One field of view of a urine filter membrane, 4× objective, 2028 × 1520 pixels.
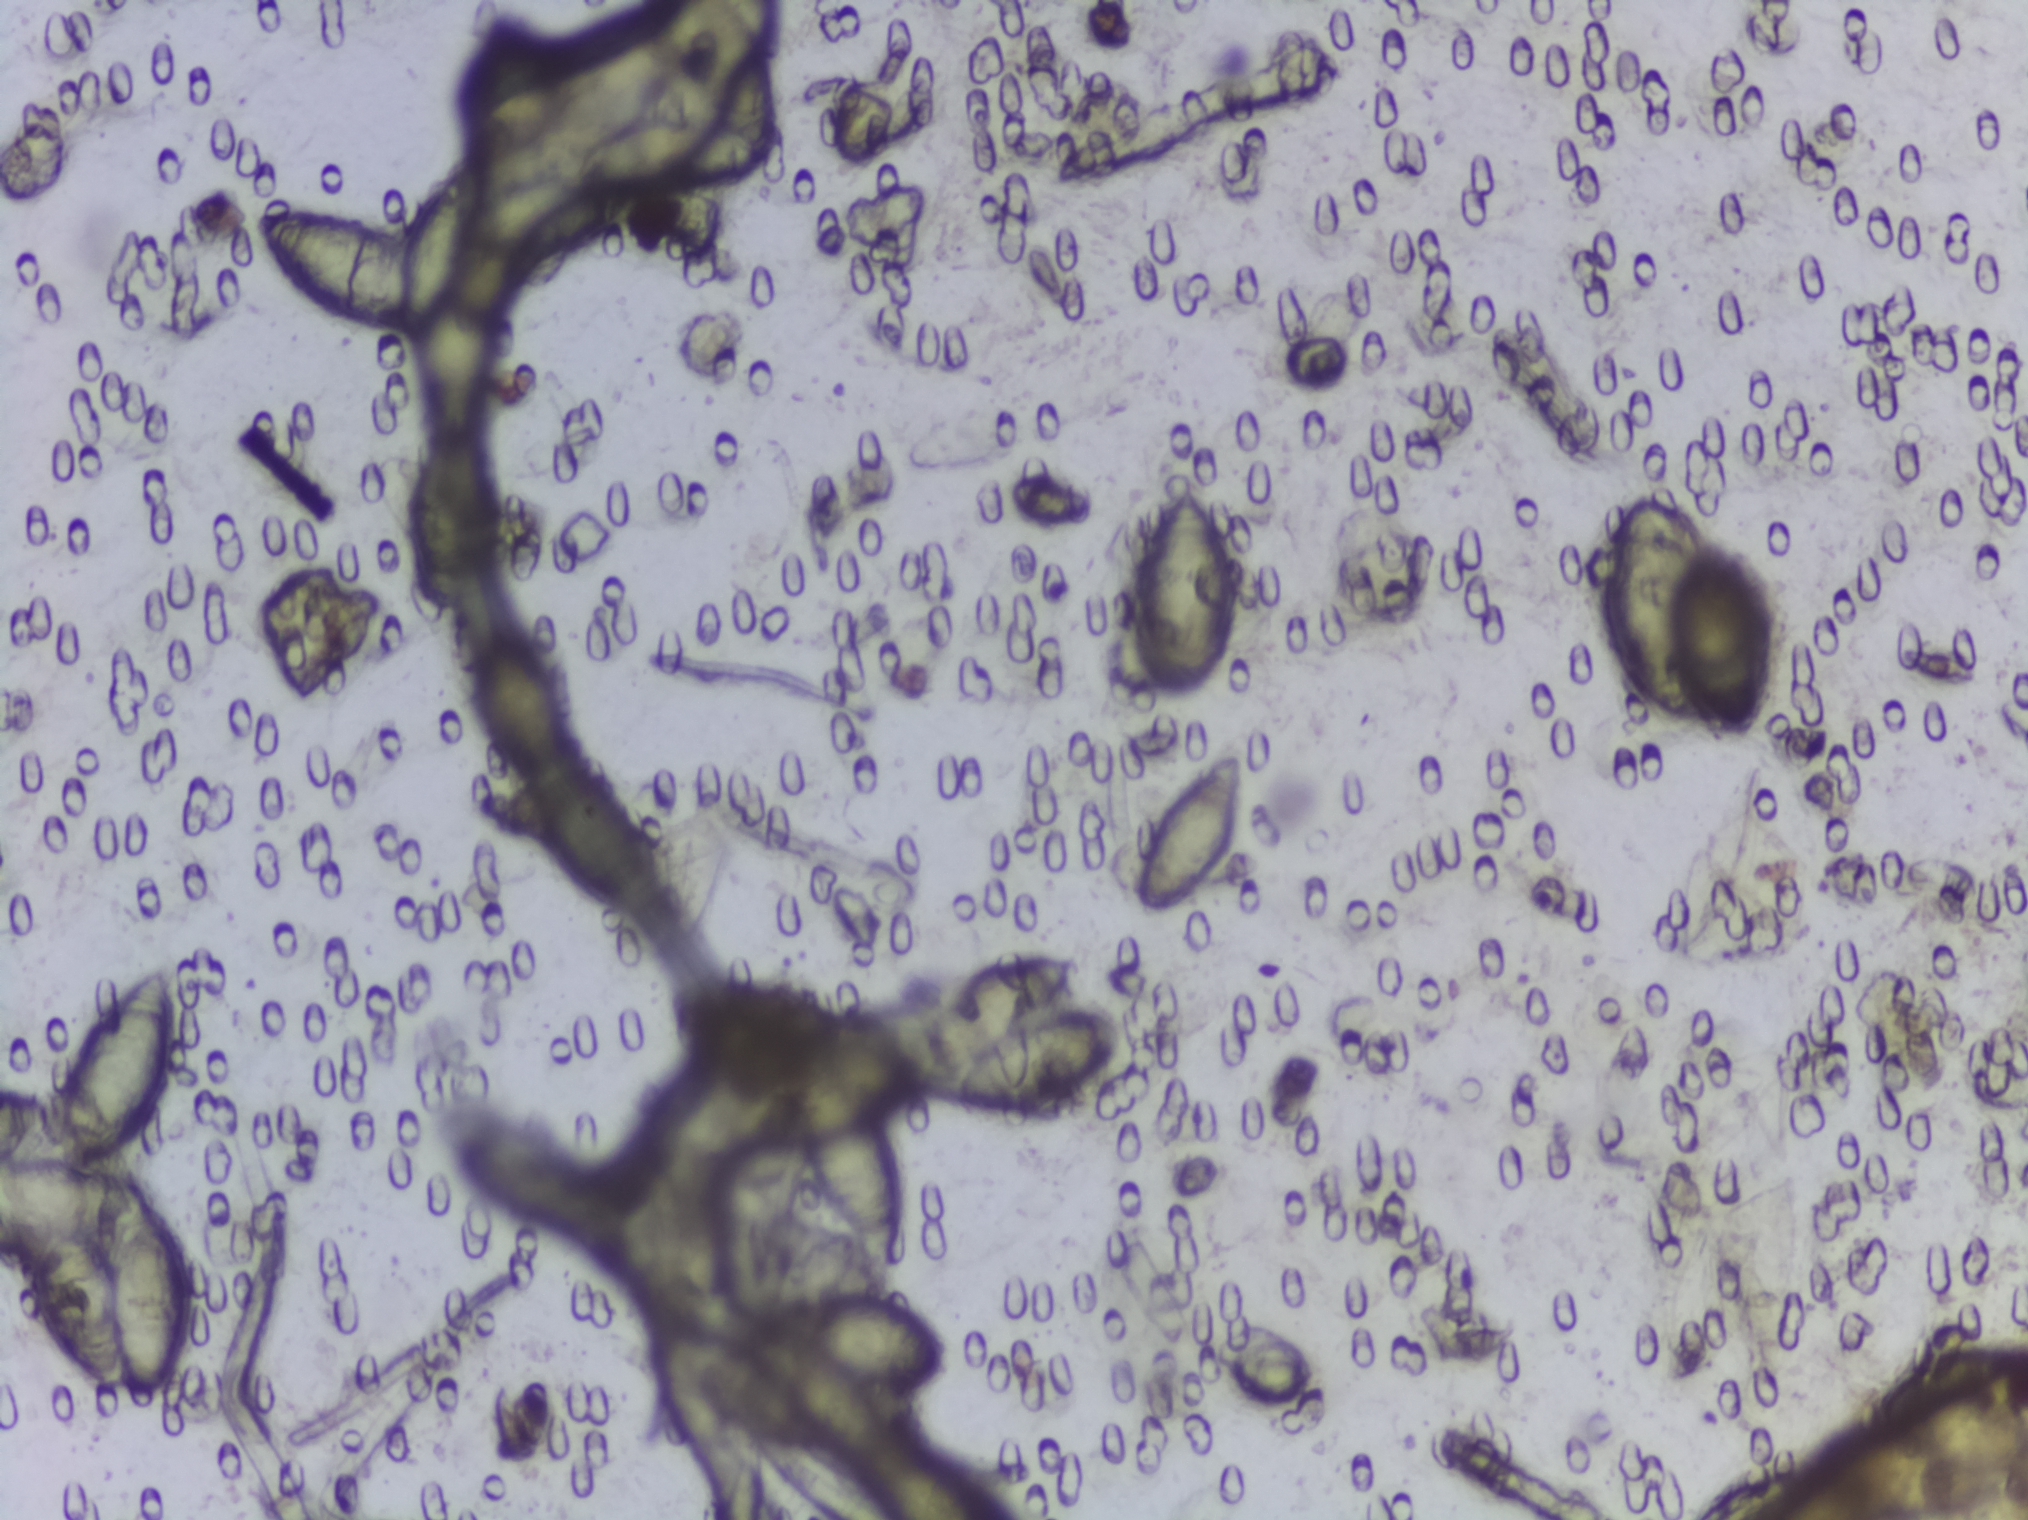
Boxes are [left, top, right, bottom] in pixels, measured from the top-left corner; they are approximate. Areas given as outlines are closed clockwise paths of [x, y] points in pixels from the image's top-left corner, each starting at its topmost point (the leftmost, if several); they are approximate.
Outlined Schistosoma egg areas, left to right:
1. box [0, 967, 191, 1396] (eggs clustered together; reaching the left edge of the frame)
2. box [0, 1087, 49, 1155] (reaching the left edge of the frame)
3. outline [709, 0], [771, 0], [771, 44], [763, 54], [772, 79], [772, 118], [760, 172], [680, 191], [615, 191], [620, 211], [604, 230], [584, 240], [508, 250], [499, 320], [465, 390], [439, 380], [422, 340], [409, 345], [399, 328], [360, 328], [310, 303], [281, 278], [257, 243], [258, 214], [280, 205], [326, 207], [400, 235], [436, 178], [489, 143], [478, 123], [478, 99], [483, 24], [490, 13], [505, 13], [522, 29], [542, 85], [545, 45], [559, 38], [648, 37], [700, 62] (eggs clustered together; reaching the top edge of the frame)
4. box [409, 424, 493, 609]
5. outline [494, 631], [538, 655], [560, 694], [565, 755], [602, 775], [632, 813], [650, 864], [643, 905], [597, 899], [539, 844], [523, 788], [486, 743], [475, 703], [478, 670]
6. outline [1033, 954], [1069, 954], [1079, 959], [1079, 974], [1070, 990], [1018, 1025], [1057, 1016], [1118, 1022], [1125, 1050], [1109, 1073], [1066, 1101], [1021, 1113], [974, 1110], [956, 1084], [909, 1073], [873, 1110], [892, 1151], [900, 1206], [899, 1239], [888, 1254], [897, 1281], [879, 1303], [932, 1334], [945, 1371], [912, 1390], [846, 1373], [877, 1404], [888, 1447], [906, 1448], [946, 1471], [981, 1513], [981, 1519], [900, 1519], [879, 1491], [813, 1438], [760, 1439], [696, 1394], [678, 1366], [681, 1337], [705, 1338], [756, 1361], [758, 1344], [779, 1333], [771, 1328], [783, 1327], [778, 1321], [722, 1316], [654, 1289], [636, 1270], [624, 1239], [626, 1208], [642, 1195], [740, 1198], [819, 1213], [845, 1225], [813, 1180], [797, 1131], [778, 1124], [731, 1152], [662, 1159], [644, 1137], [645, 1108], [675, 1072], [714, 1060], [773, 1059], [790, 1082], [824, 1044], [857, 1026], [852, 1002], [928, 999], [950, 1006], [951, 992], [973, 966] (eggs clustered together; reaching the bottom edge of the frame)
7. box [1132, 482, 1237, 694]
8. box [1137, 754, 1241, 913]
9. box [1602, 493, 1773, 740]
10. box [1703, 1379, 2027, 1519] (reaching the right and bottom edges of the frame)
An outlined area can hold more than one egg. A marked egg may occasionally be S. mansoni rather than S. haematobium.